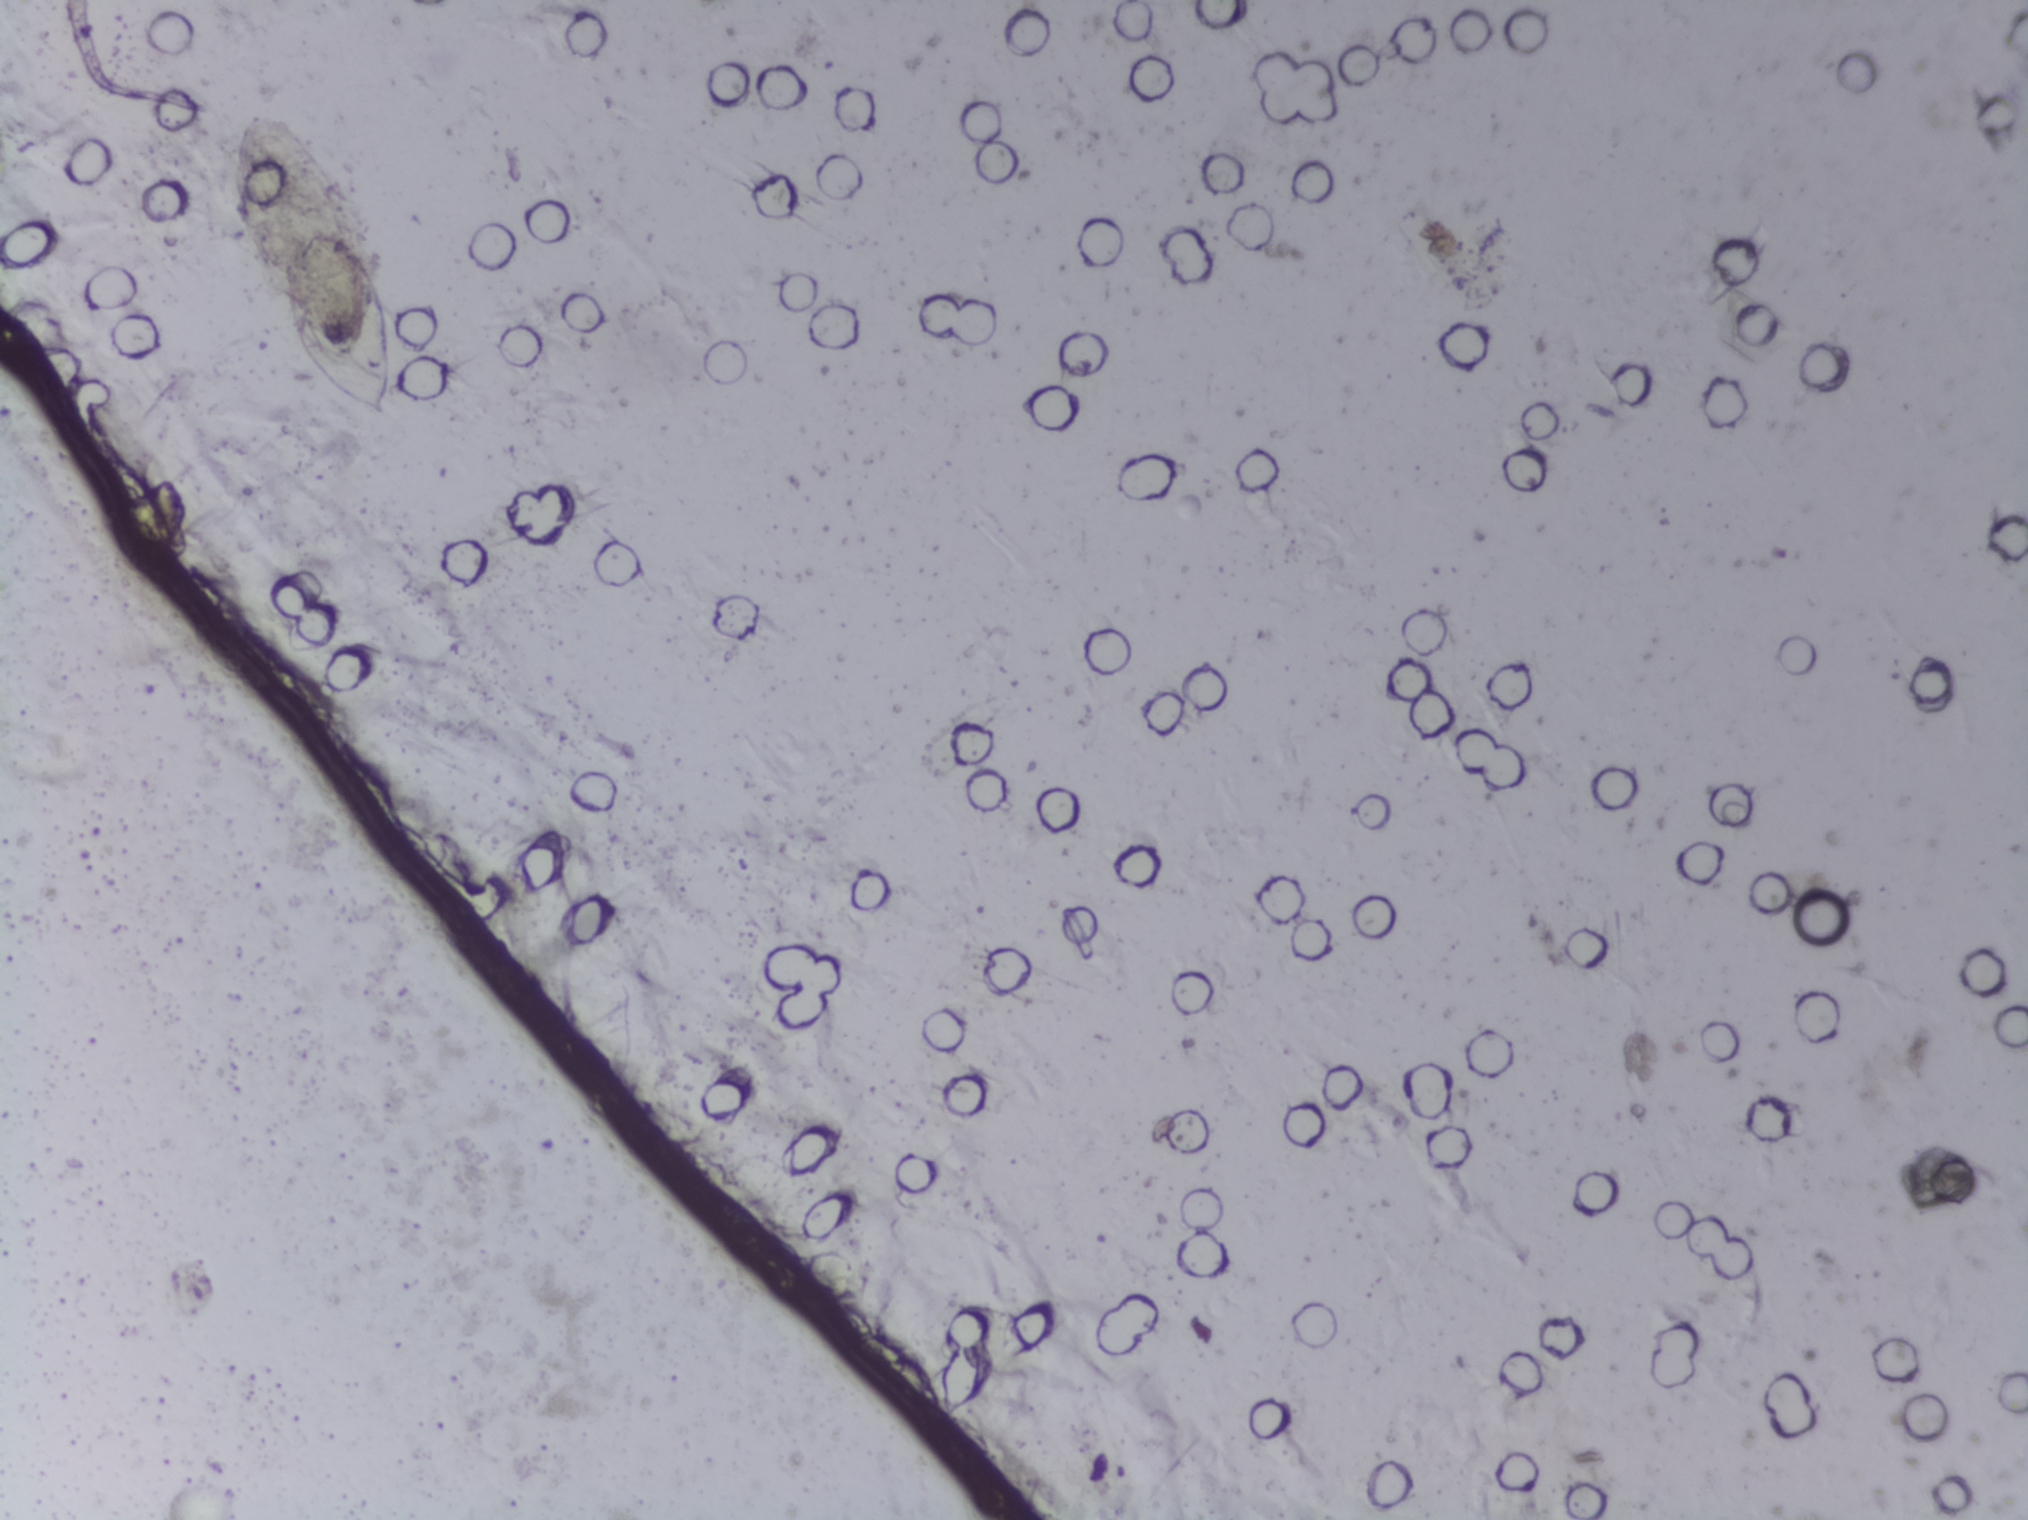
Urine filter membrane photographed through a 4× microscope objective.
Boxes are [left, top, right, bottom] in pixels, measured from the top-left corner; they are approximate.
Findings: one area outlined as Schistosoma eggs. Location: [281, 232, 396, 421]. Marked pixels, not the box around them: about 0.5% of the image. Eggs that touch can end up inside the same outlined area.